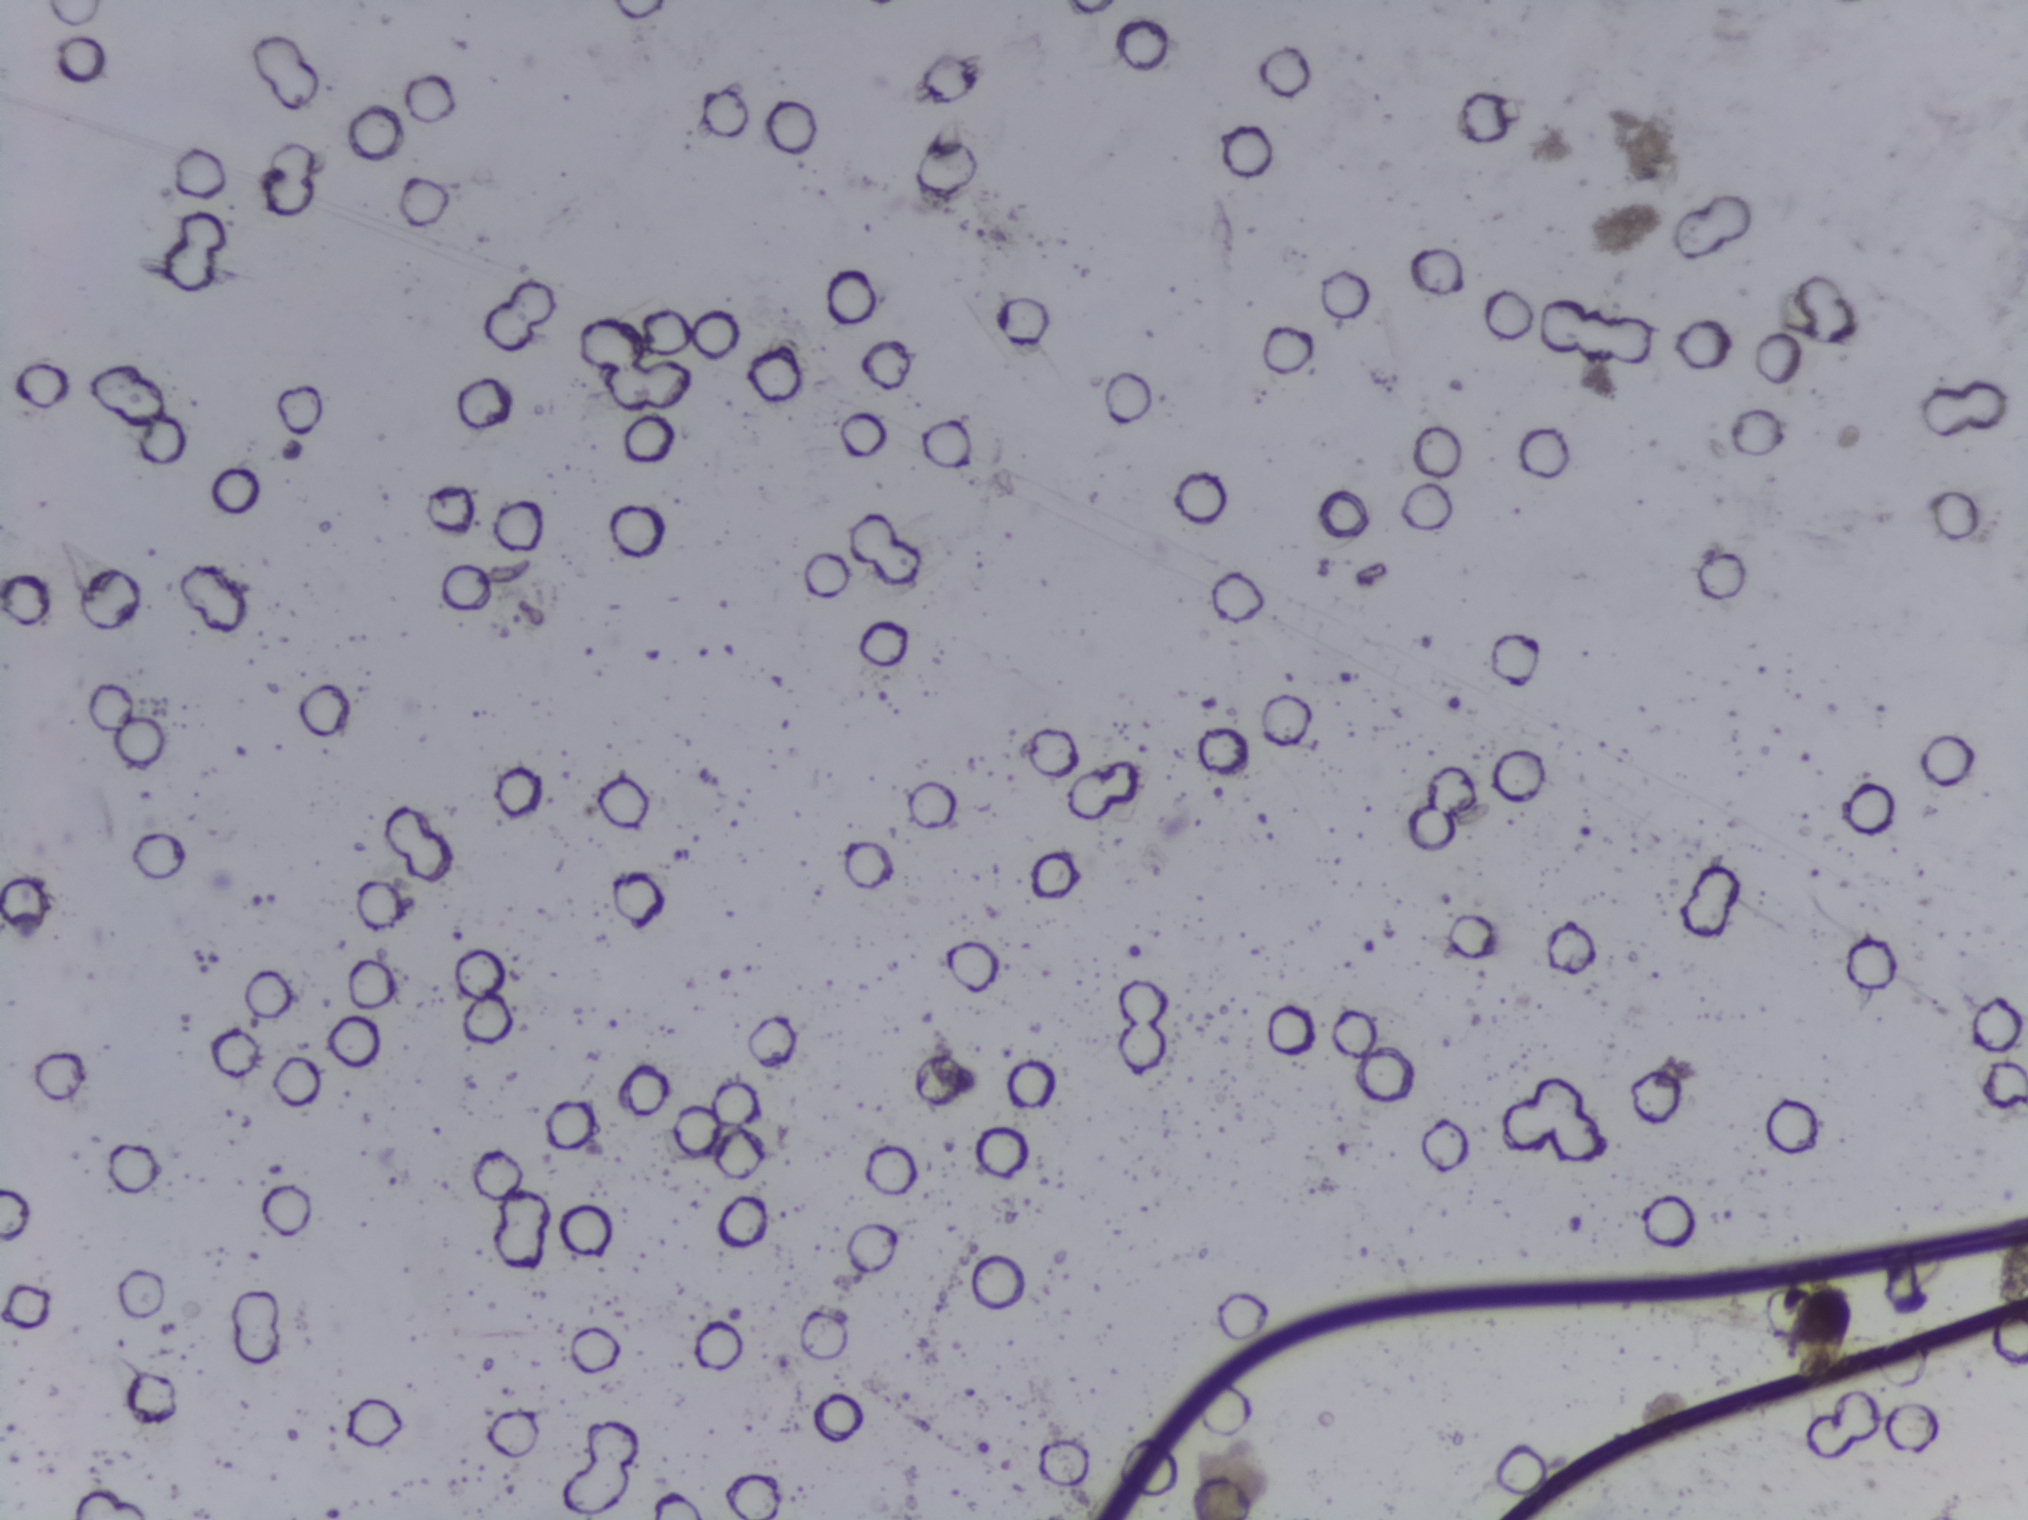
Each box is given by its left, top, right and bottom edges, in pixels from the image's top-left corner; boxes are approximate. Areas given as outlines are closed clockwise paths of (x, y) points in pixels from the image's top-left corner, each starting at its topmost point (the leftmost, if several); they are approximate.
The expert annotation marks no Schistosoma egg in this field of view.
One field of view of a urine filter membrane, 4× objective, 2028 × 1520 pixels.